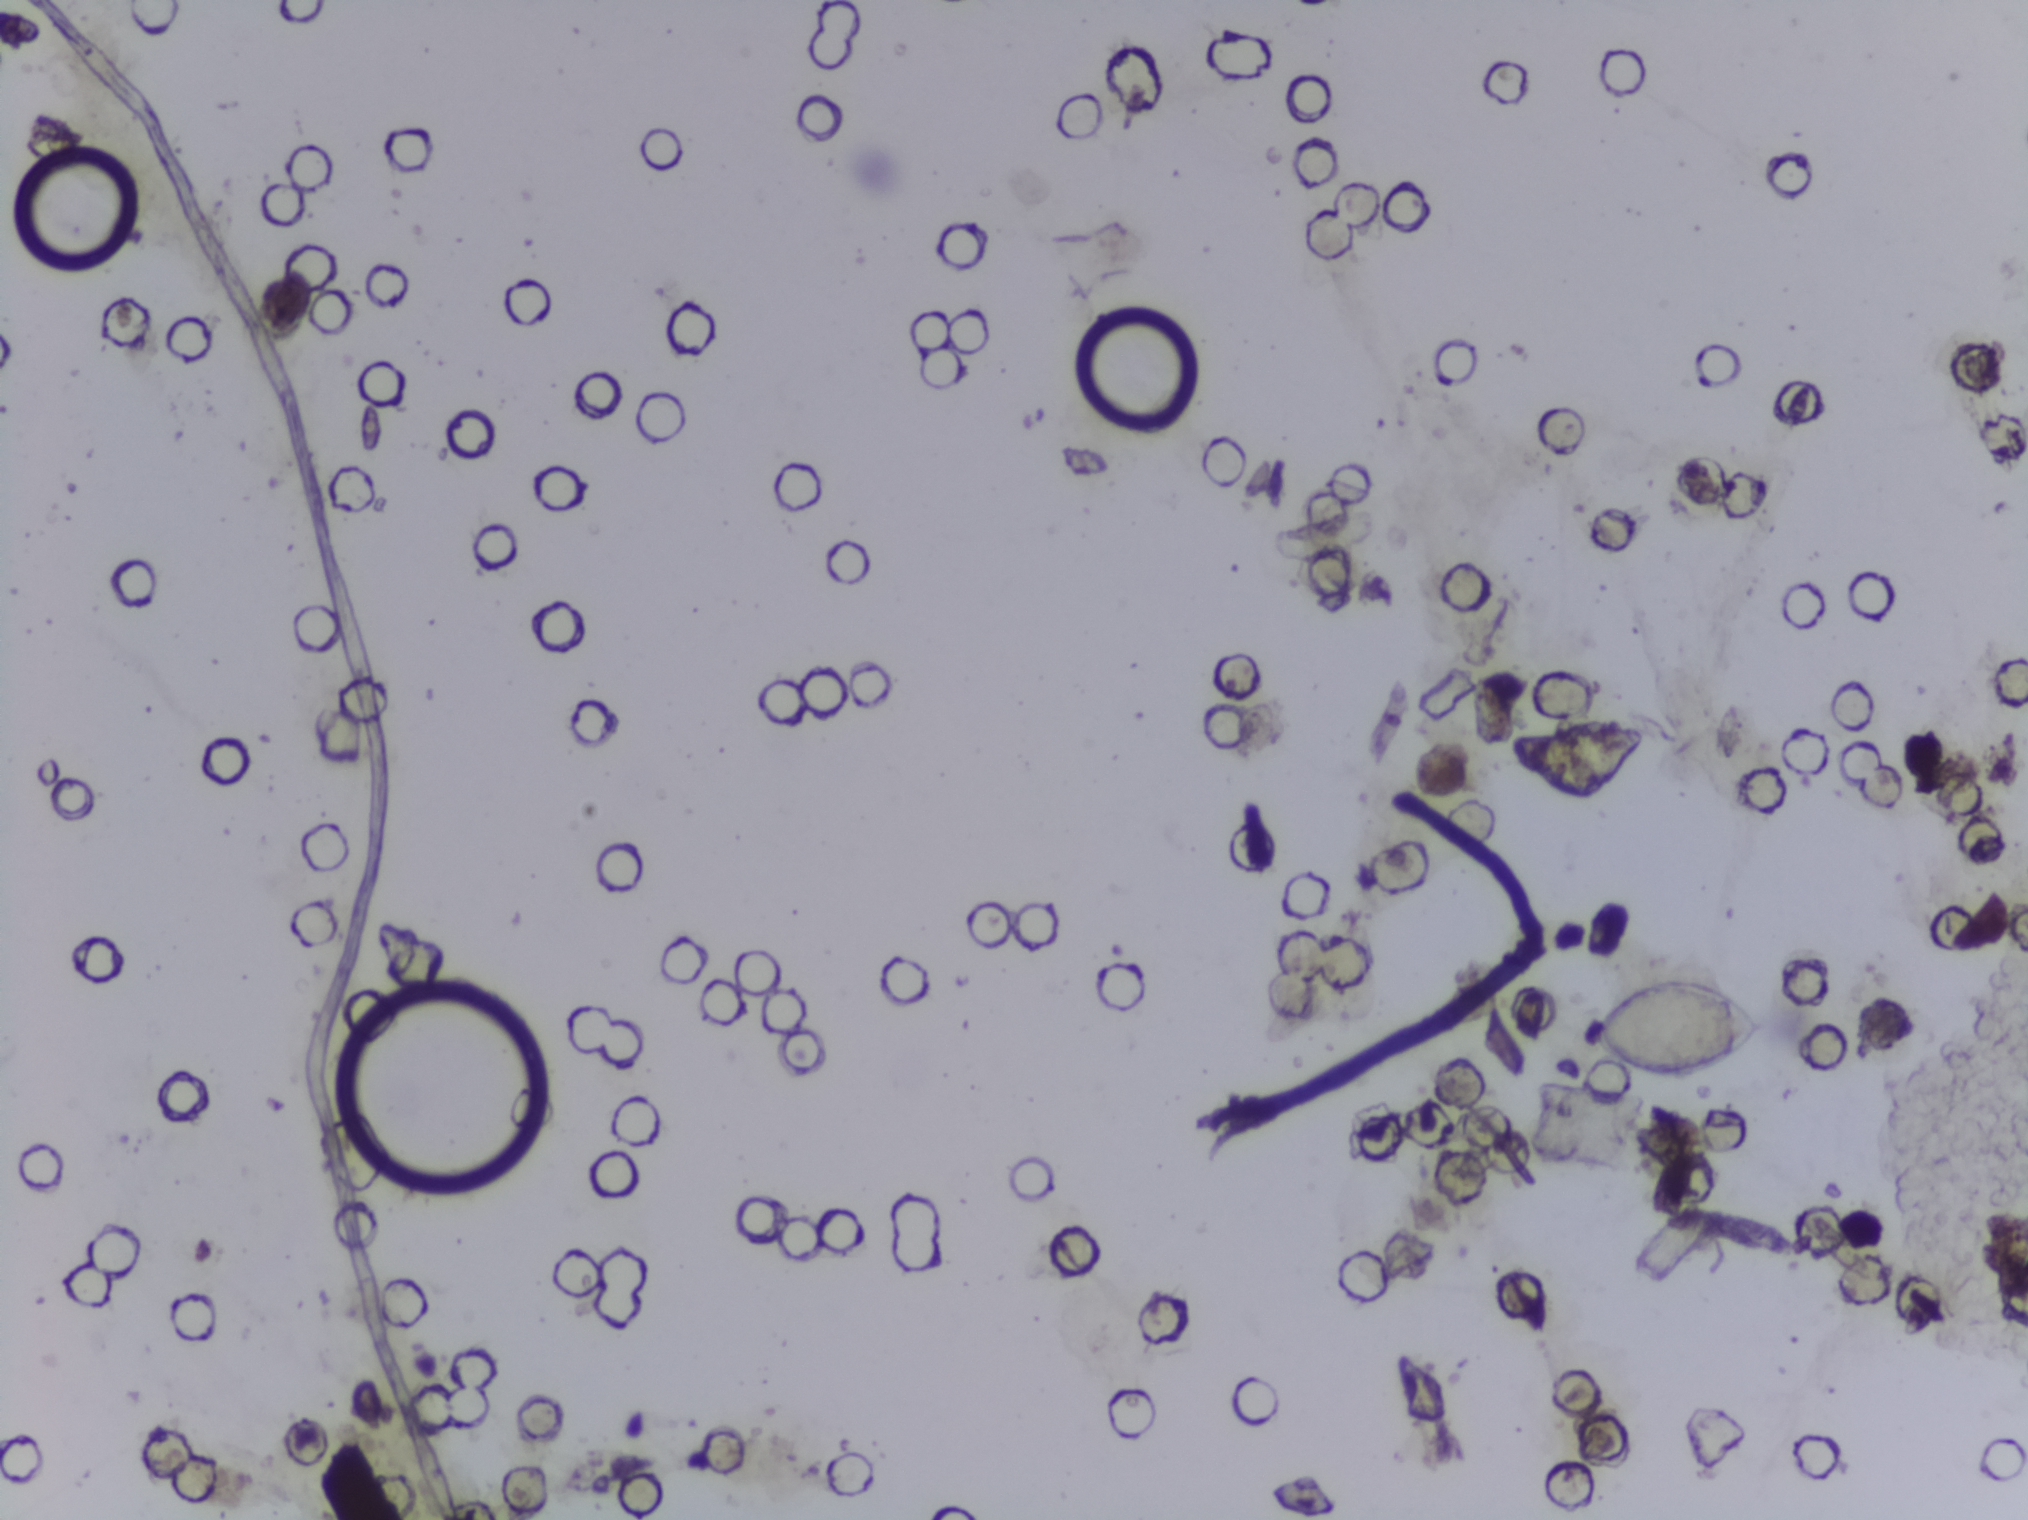
One field of view of a urine filter membrane, 4× objective, 2028 × 1520 pixels.
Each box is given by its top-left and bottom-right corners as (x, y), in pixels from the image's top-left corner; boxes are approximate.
Schistosoma eggs, outlined areas: top-left (1590, 976), bottom-right (1783, 1083). An outlined area can hold more than one egg. Any one outlined egg may, rarely, be S. mansoni rather than S. haematobium.